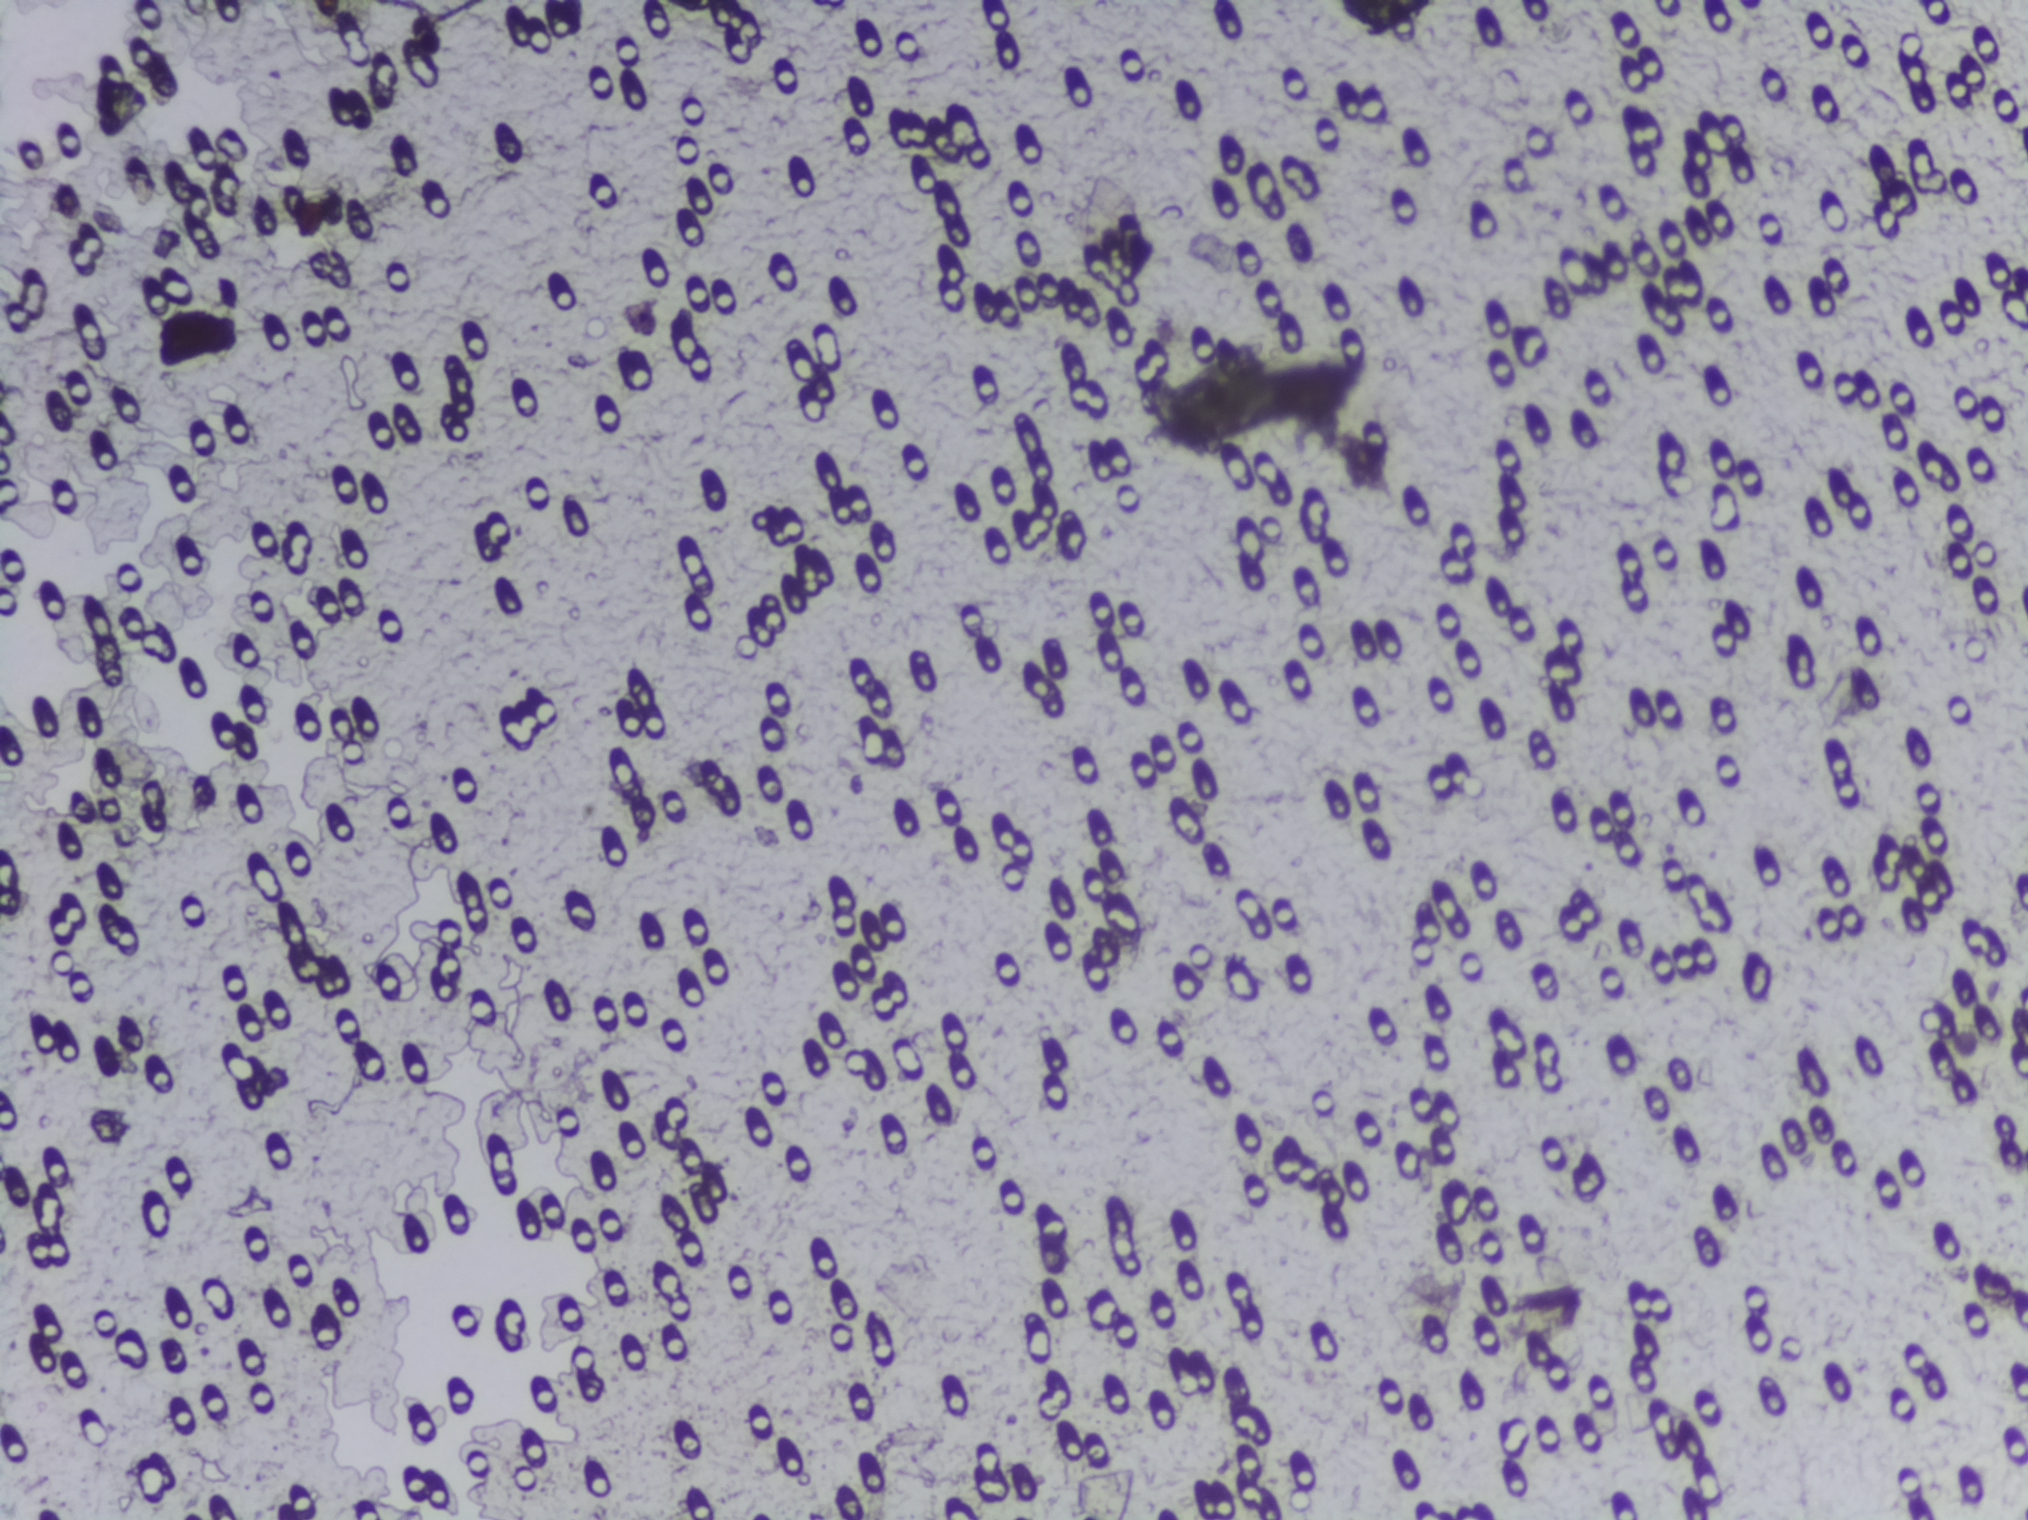
Photomicrograph of a urine filtration membrane, 4× objective.
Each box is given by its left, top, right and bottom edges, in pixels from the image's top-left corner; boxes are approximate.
Schistosoma eggs: none outlined.